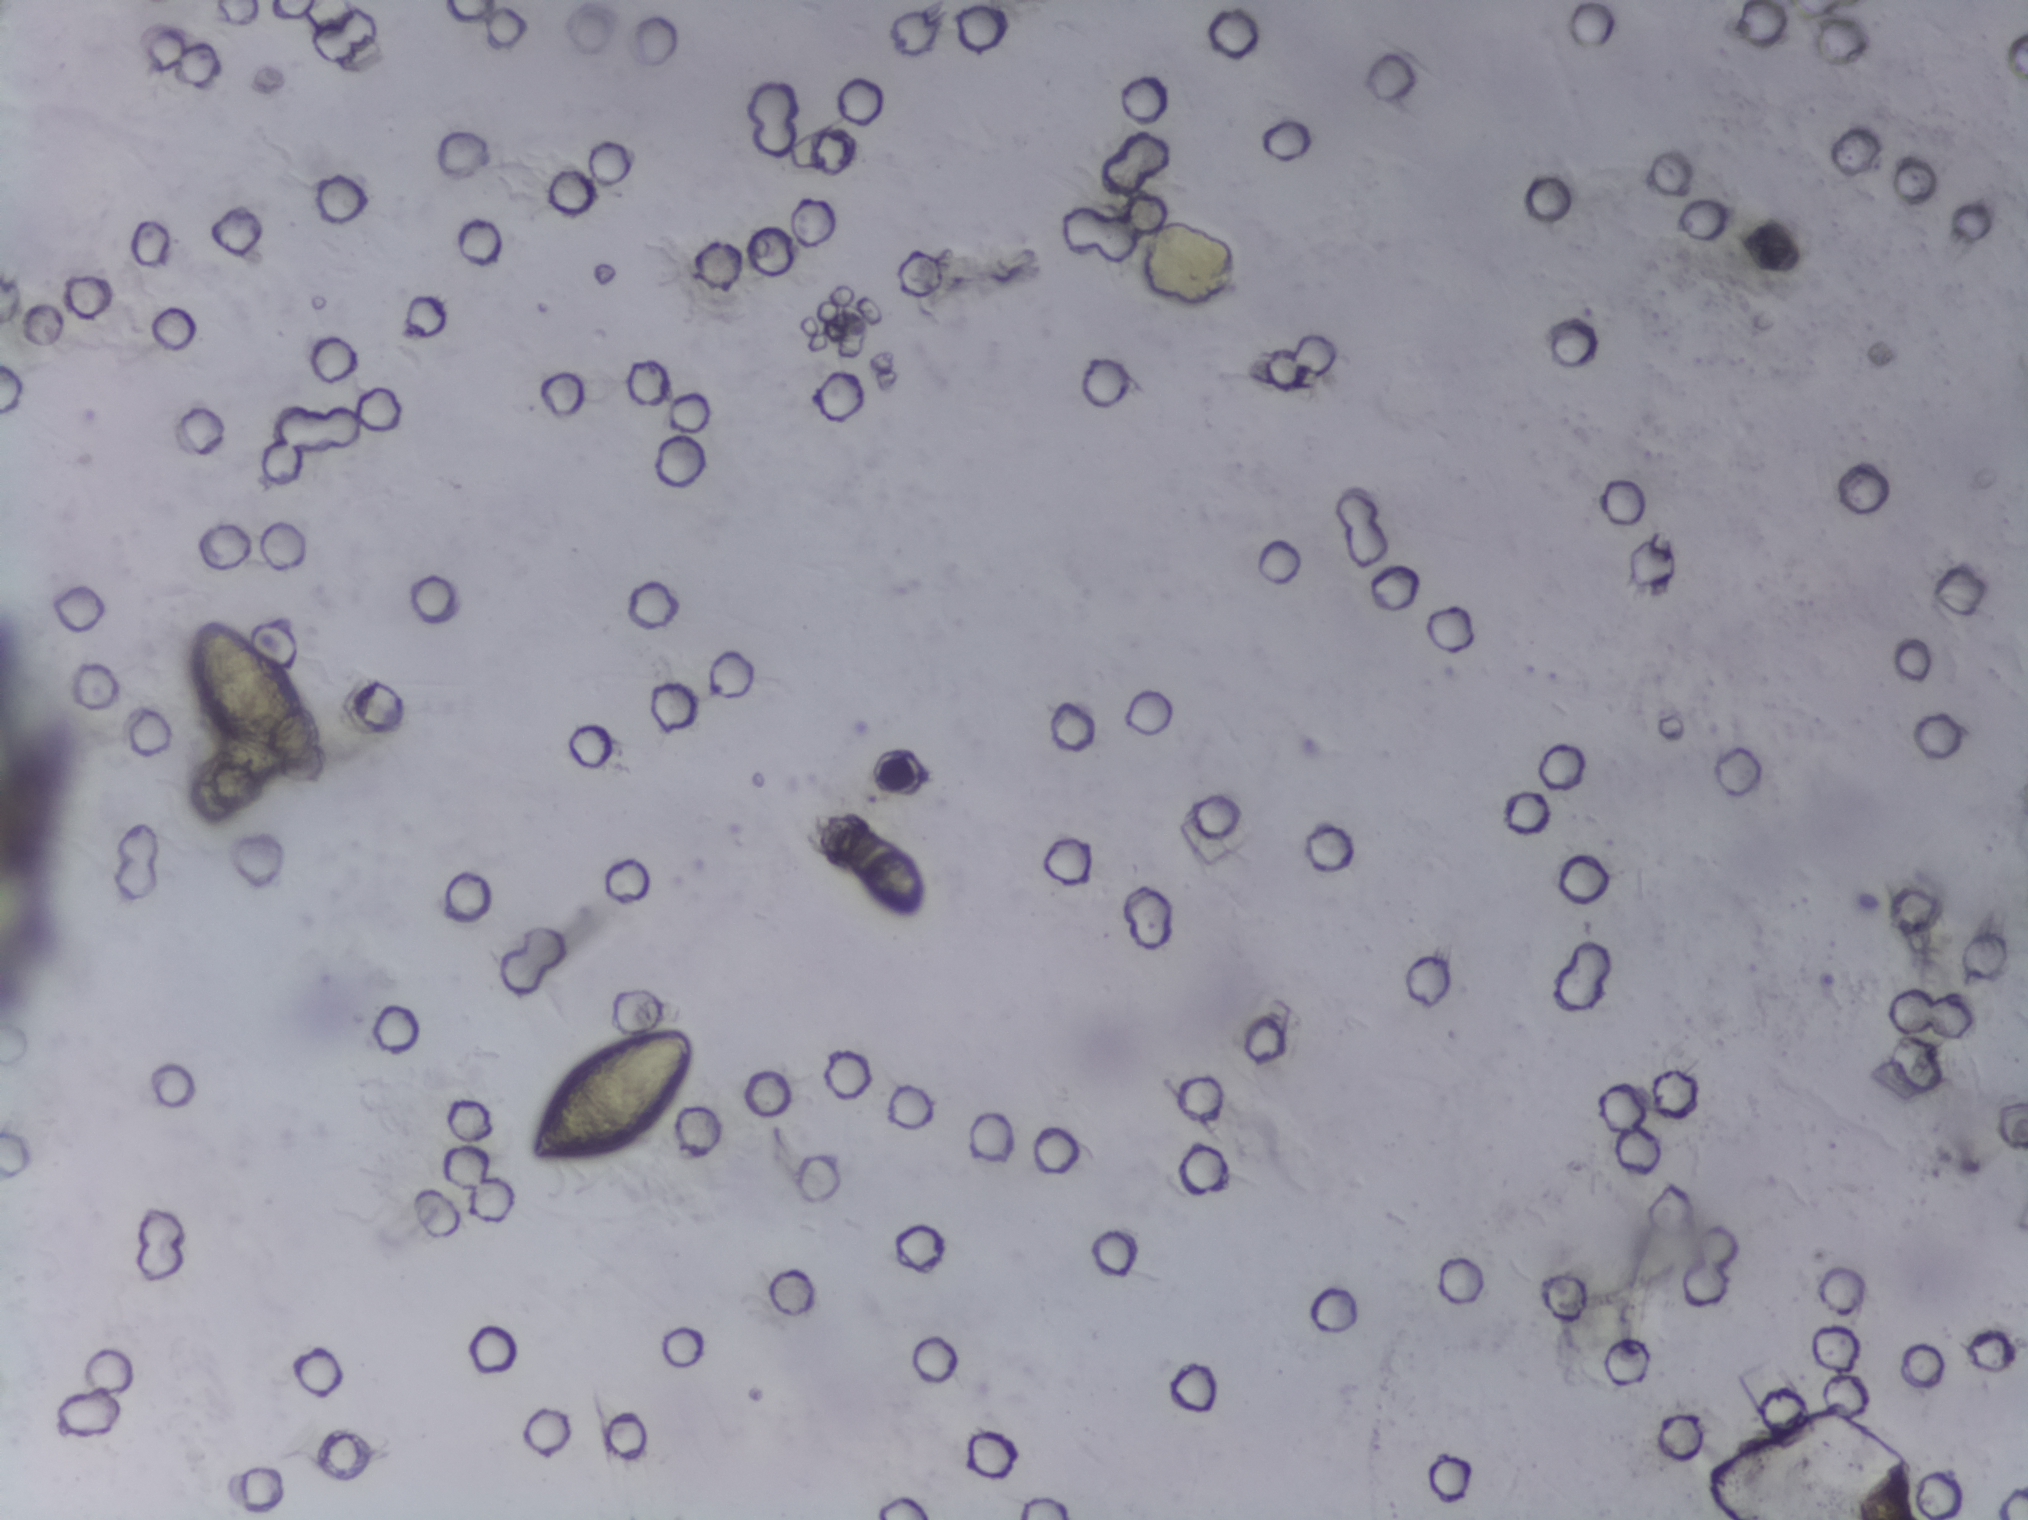
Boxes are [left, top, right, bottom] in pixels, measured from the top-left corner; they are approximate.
Schistosoma egg areas, outlined: [194, 619, 328, 784]; [534, 1025, 698, 1155]. Eggs that touch can end up inside the same outlined area. A marked egg may occasionally be S. mansoni rather than S. haematobium.
One field of view of a urine filter membrane, 4× objective, 2028 × 1520 pixels. The image covers about 1.5 × 1.1 mm of the membrane.